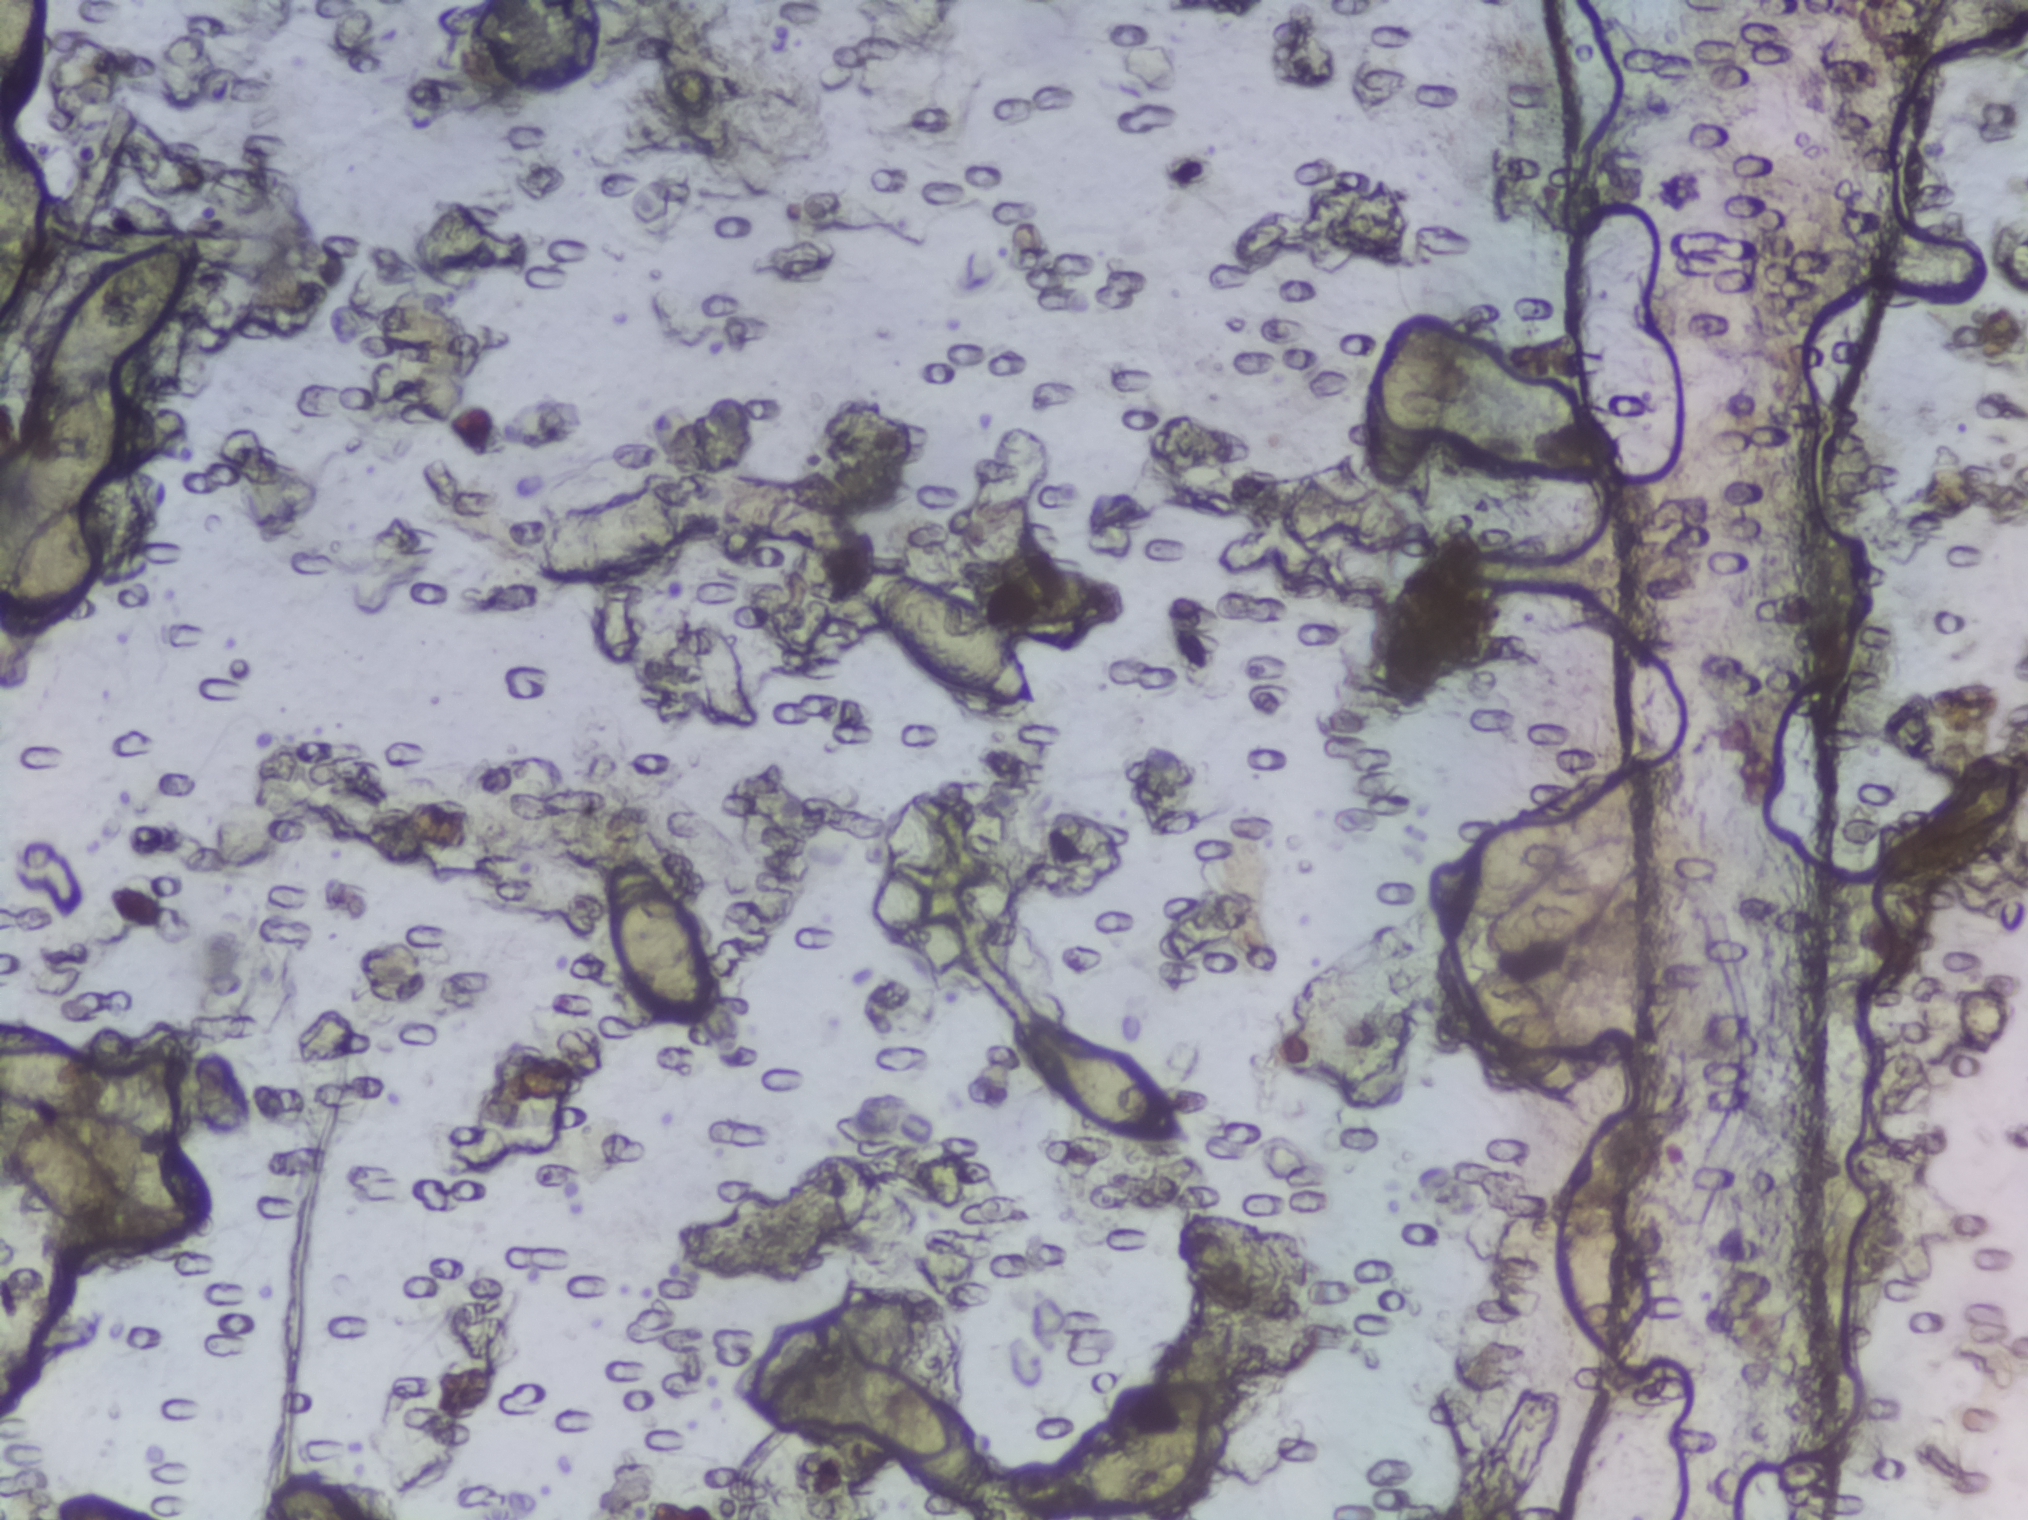
Photomicrograph of a urine filtration membrane, 4× objective.
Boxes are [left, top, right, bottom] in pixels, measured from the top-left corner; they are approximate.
Schistosoma eggs are outlined in the expert annotation at [0, 375, 137, 635] (reaching the left edge of the frame); [0, 1022, 217, 1240] (reaching the left edge of the frame); [20, 233, 202, 378]; [601, 847, 718, 1034]; [839, 1351, 955, 1465]; [862, 567, 1042, 715]; [1021, 1008, 1197, 1144]; [1358, 306, 1455, 493]; [1438, 788, 1637, 1086]; [1557, 1203, 1654, 1386] (left to right). The marked pixels themselves, not the boxes around them, cover about 5.8% of the image. An outlined area can hold more than one egg.